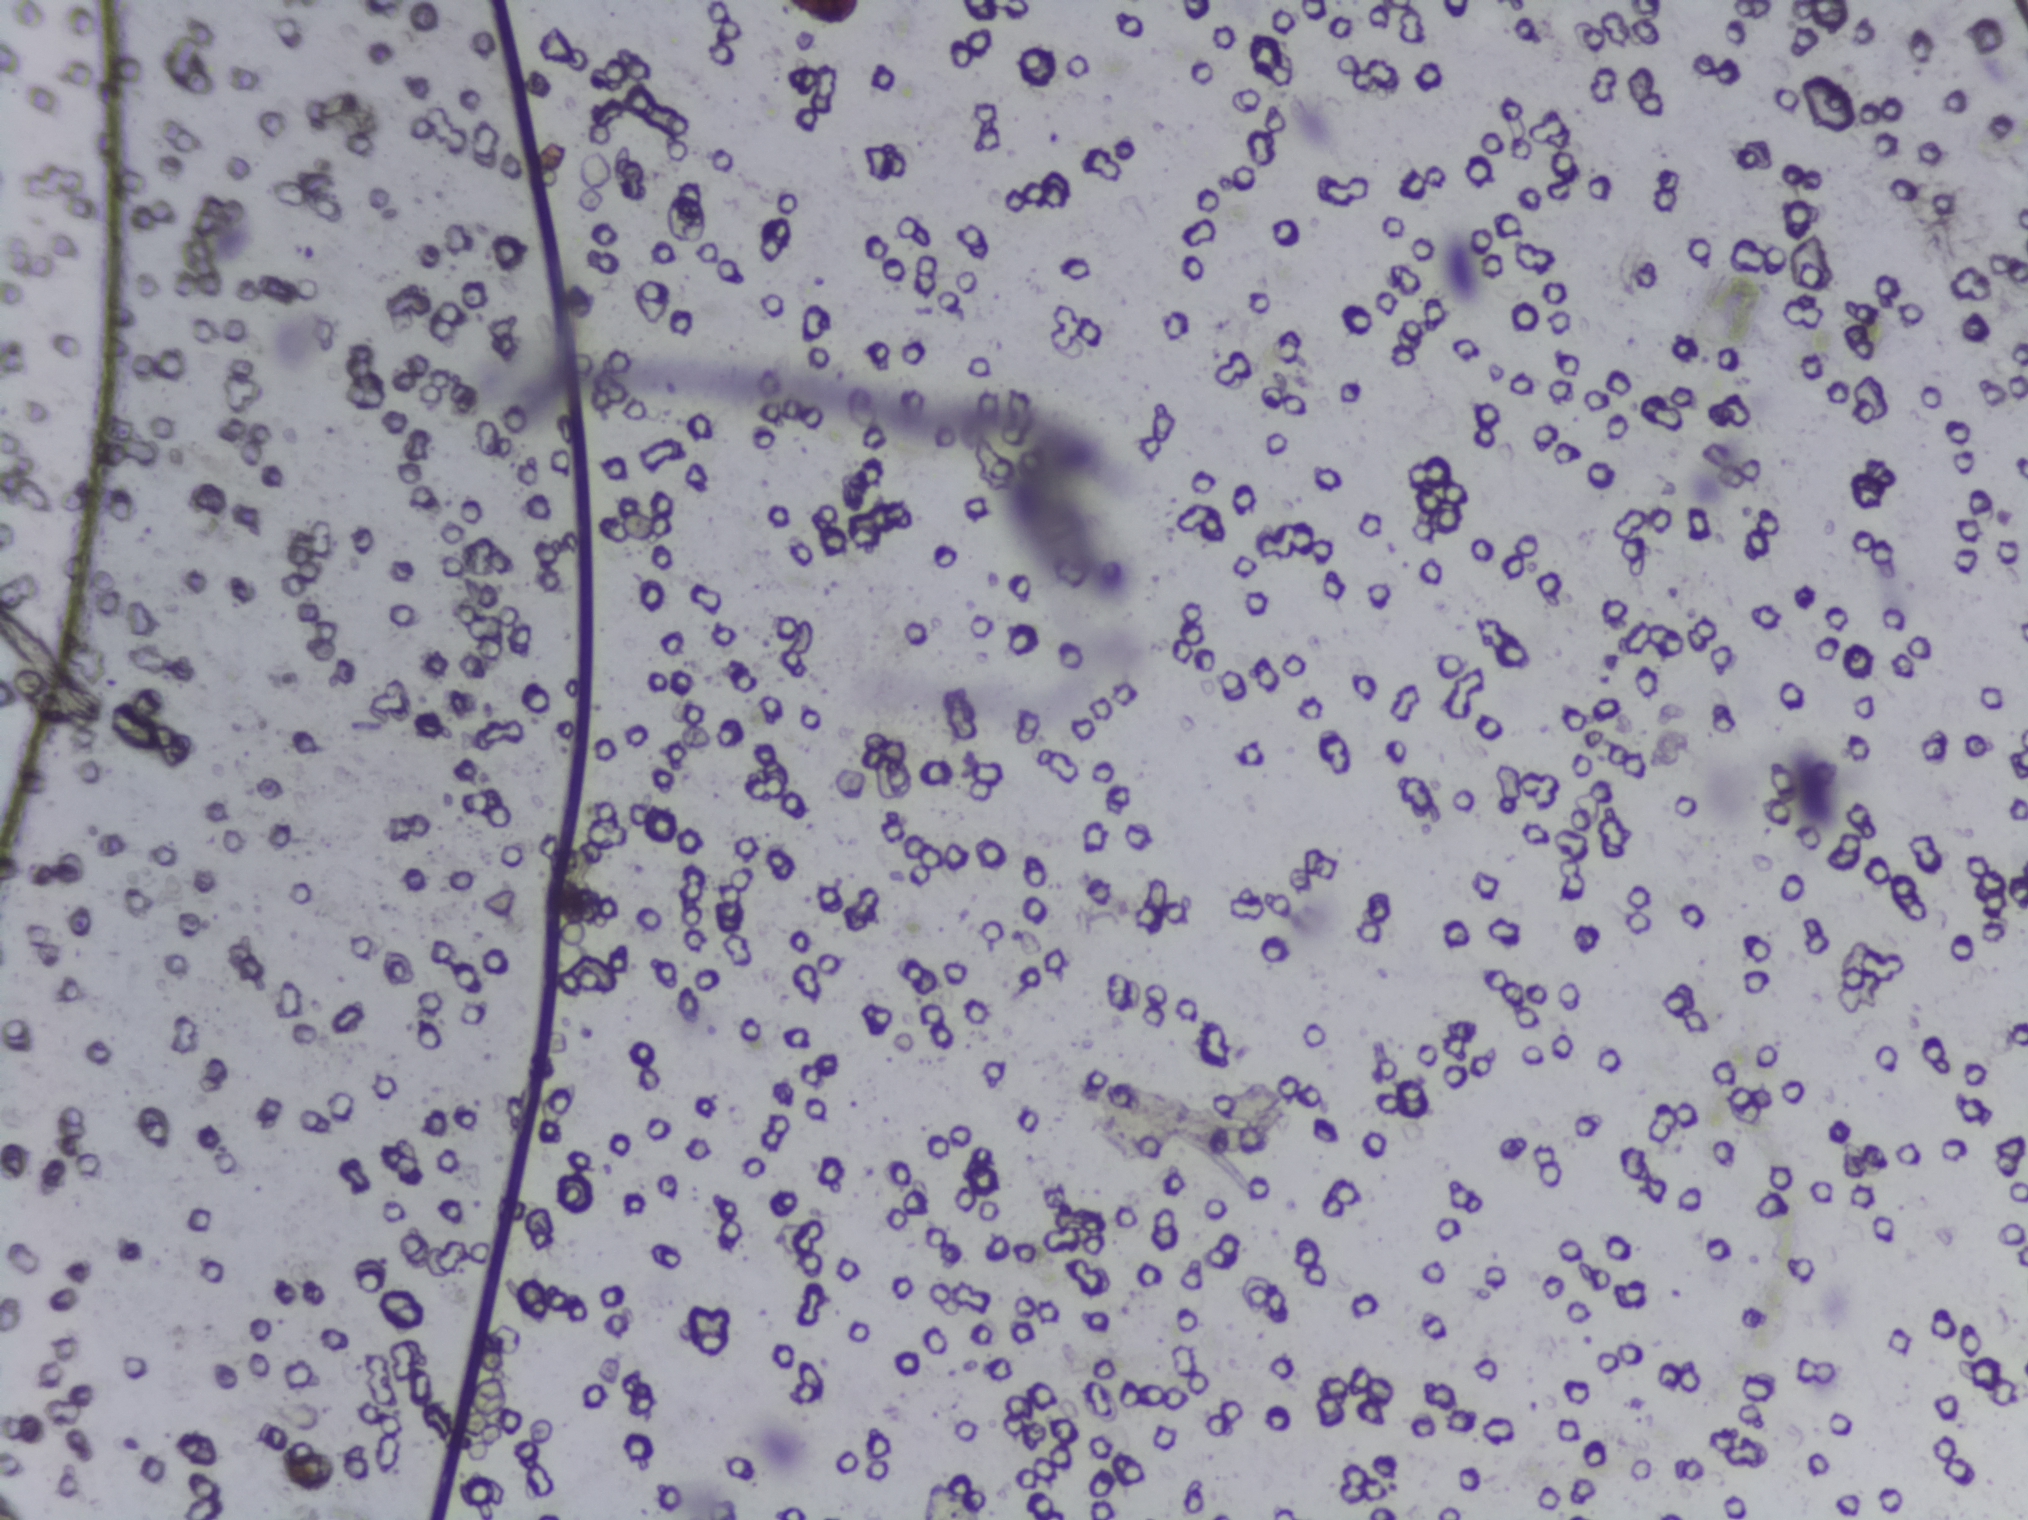
Urine filter membrane photographed through a 4× microscope objective. Field of view: about 1.5 mm wide and 1.1 mm high.
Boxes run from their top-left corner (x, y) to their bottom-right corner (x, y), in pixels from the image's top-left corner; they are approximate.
The expert annotation marks no Schistosoma egg in this field of view.